Photomicrograph of a urine filtration membrane, 4× objective. Field of view: about 1.5 mm wide and 1.1 mm high.
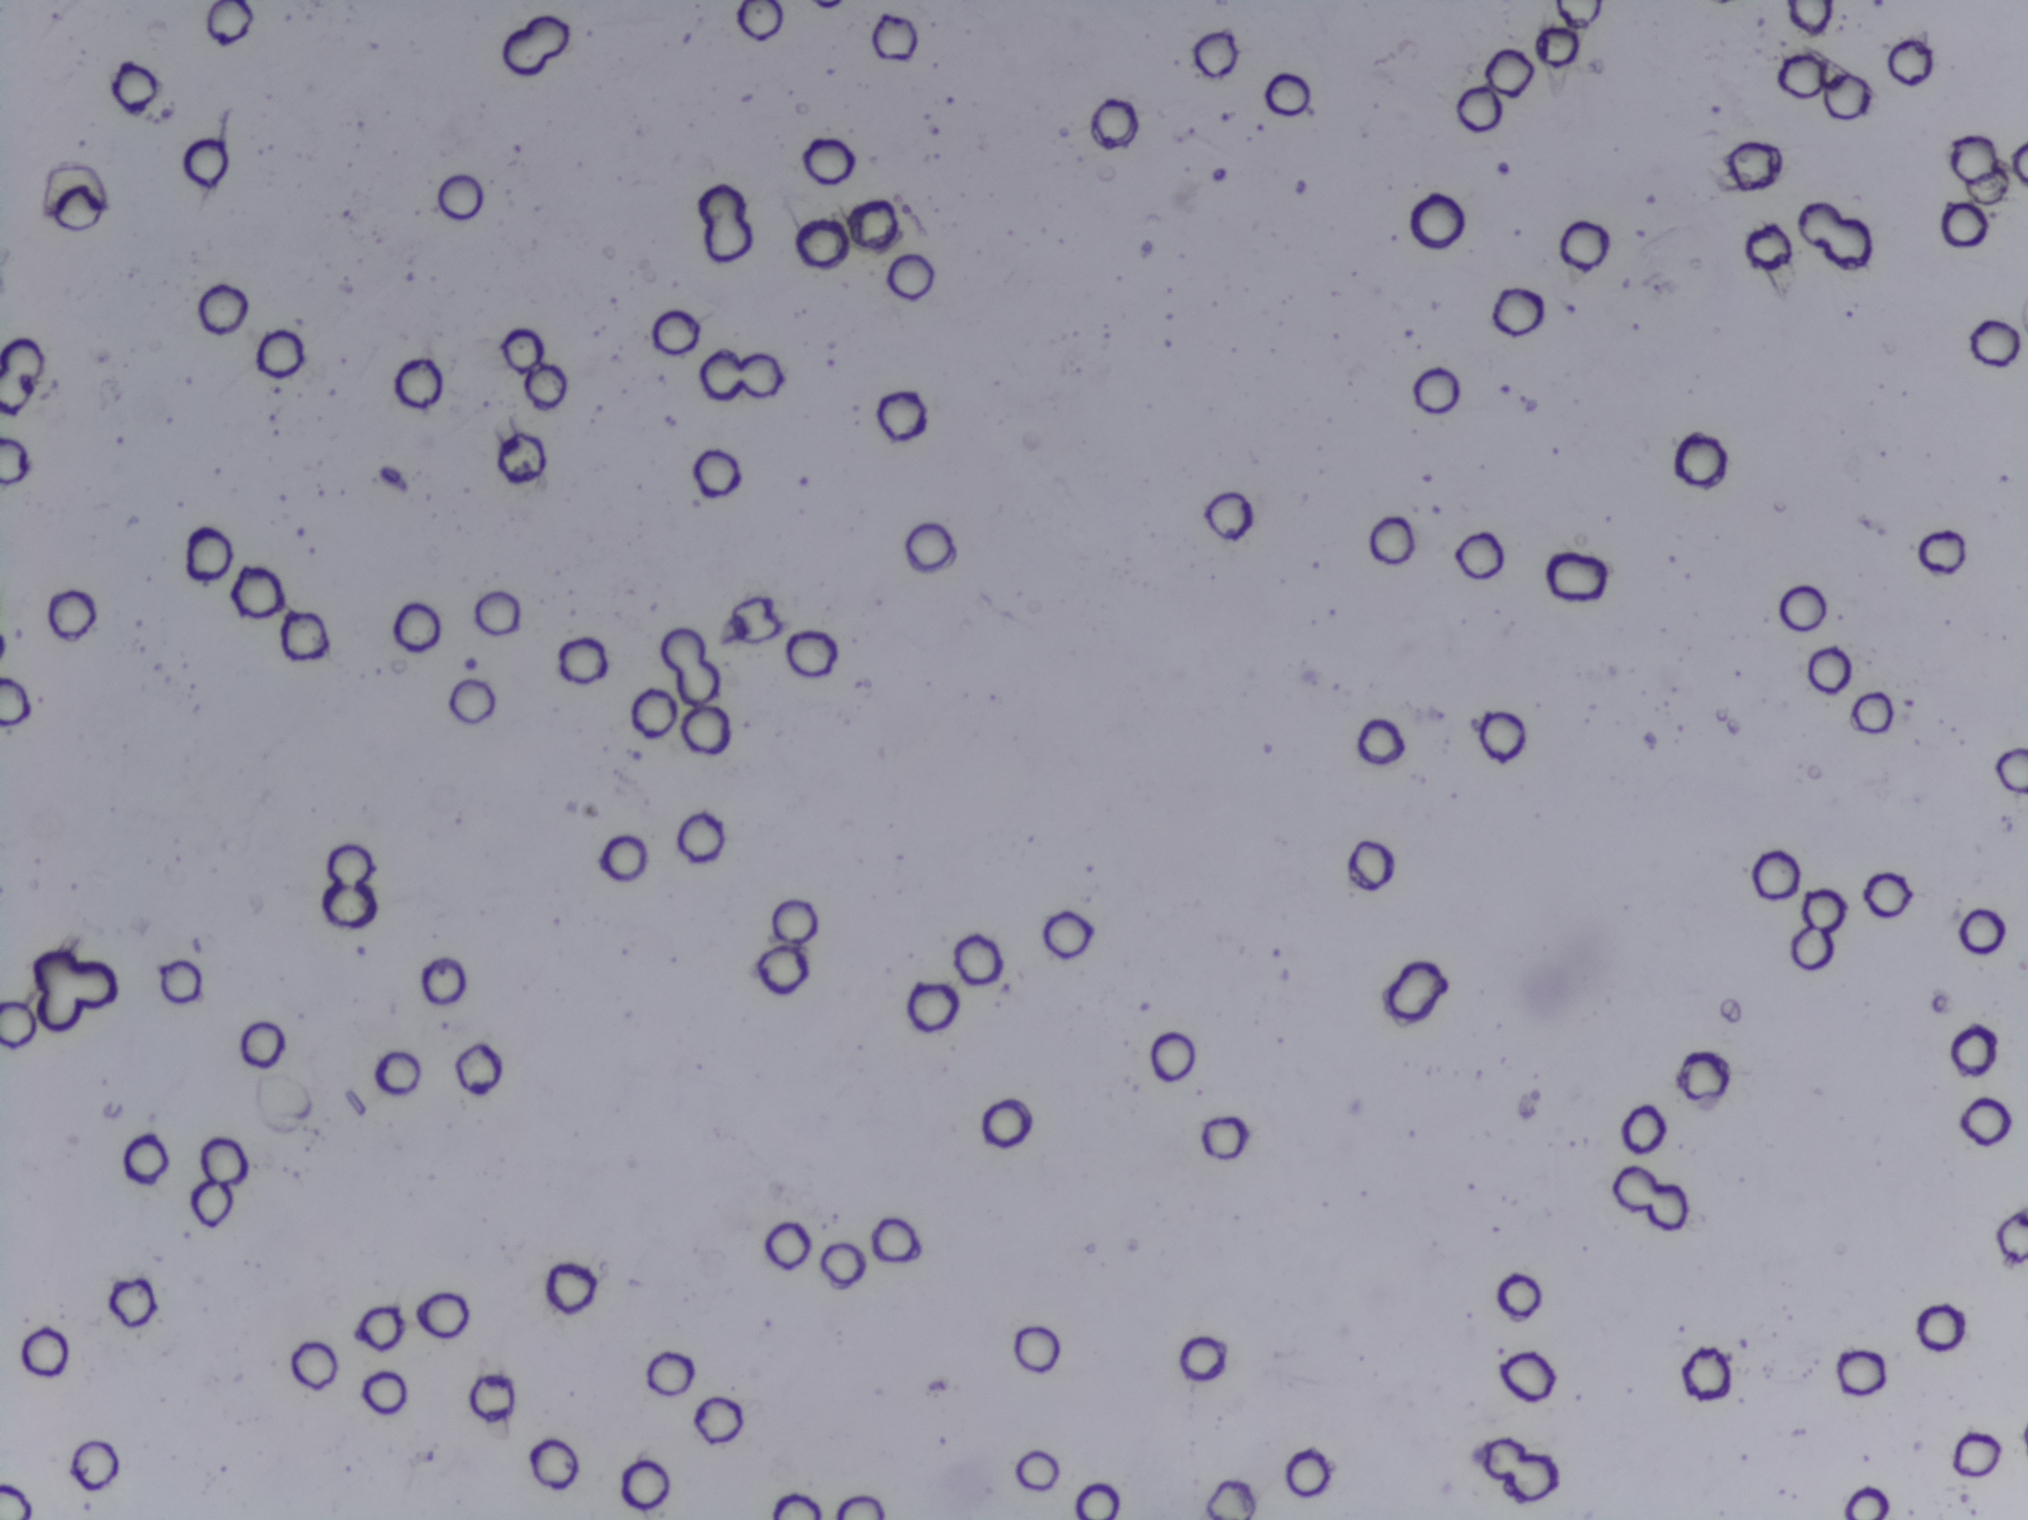
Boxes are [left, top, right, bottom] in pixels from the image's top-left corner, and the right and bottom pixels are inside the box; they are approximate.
No area of this image was outlined as a Schistosoma egg.